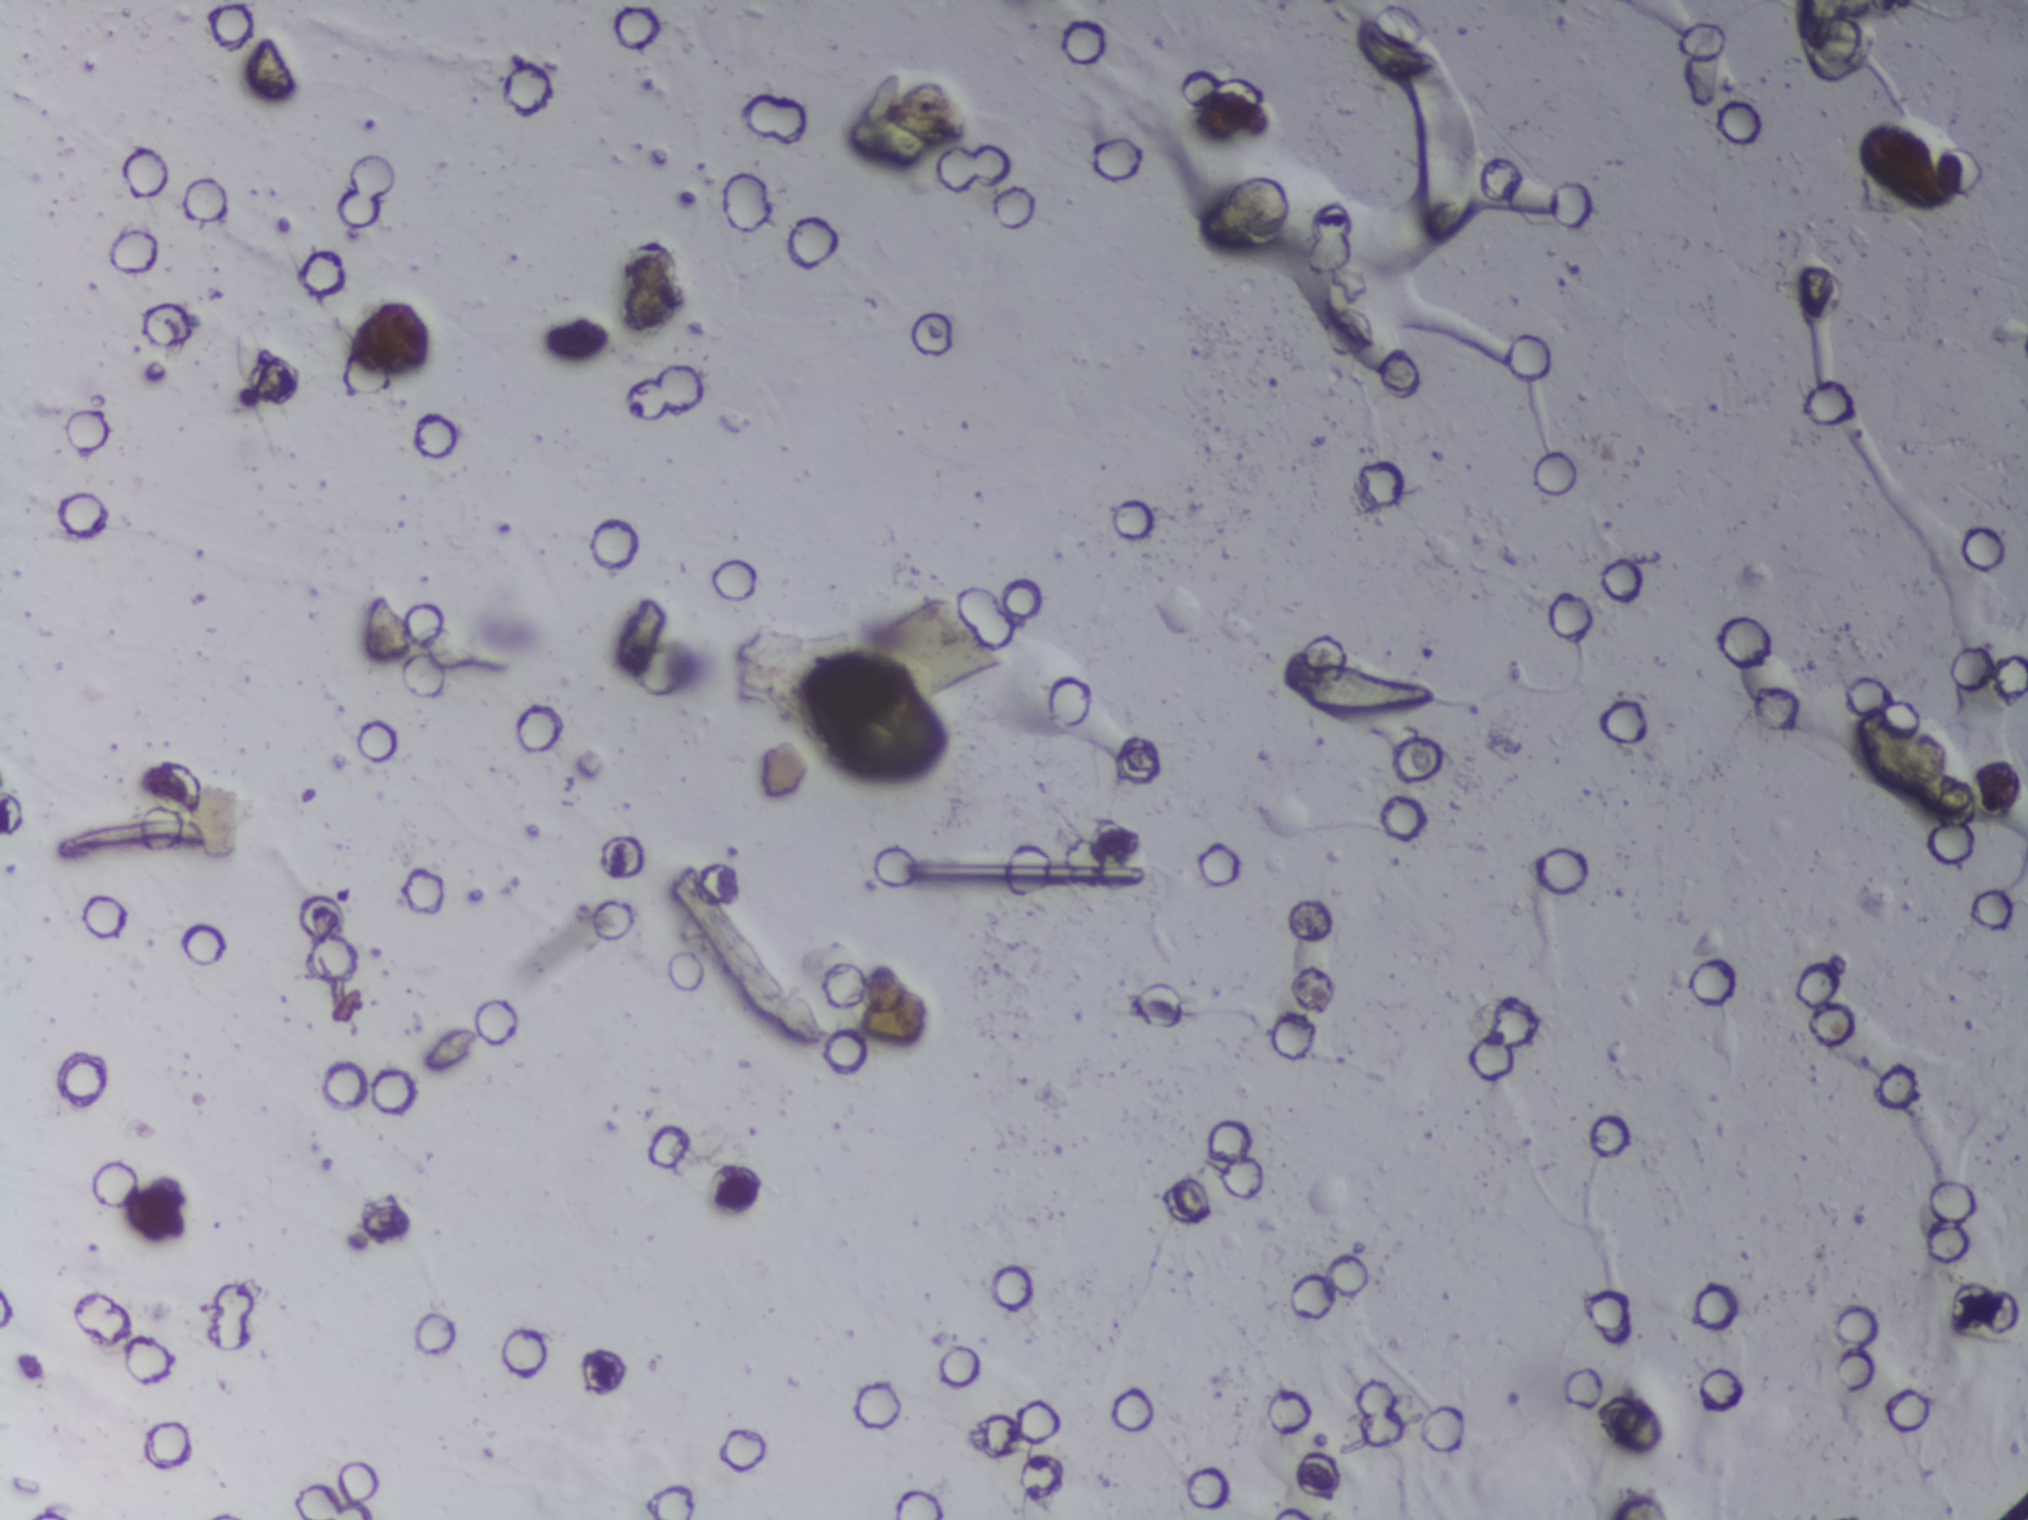
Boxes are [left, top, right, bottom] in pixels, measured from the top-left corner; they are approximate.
No Schistosoma egg is outlined in this image's expert annotation.
Photomicrograph of a urine filtration membrane, 4× objective. The image covers about 1.5 × 1.1 mm of the membrane.